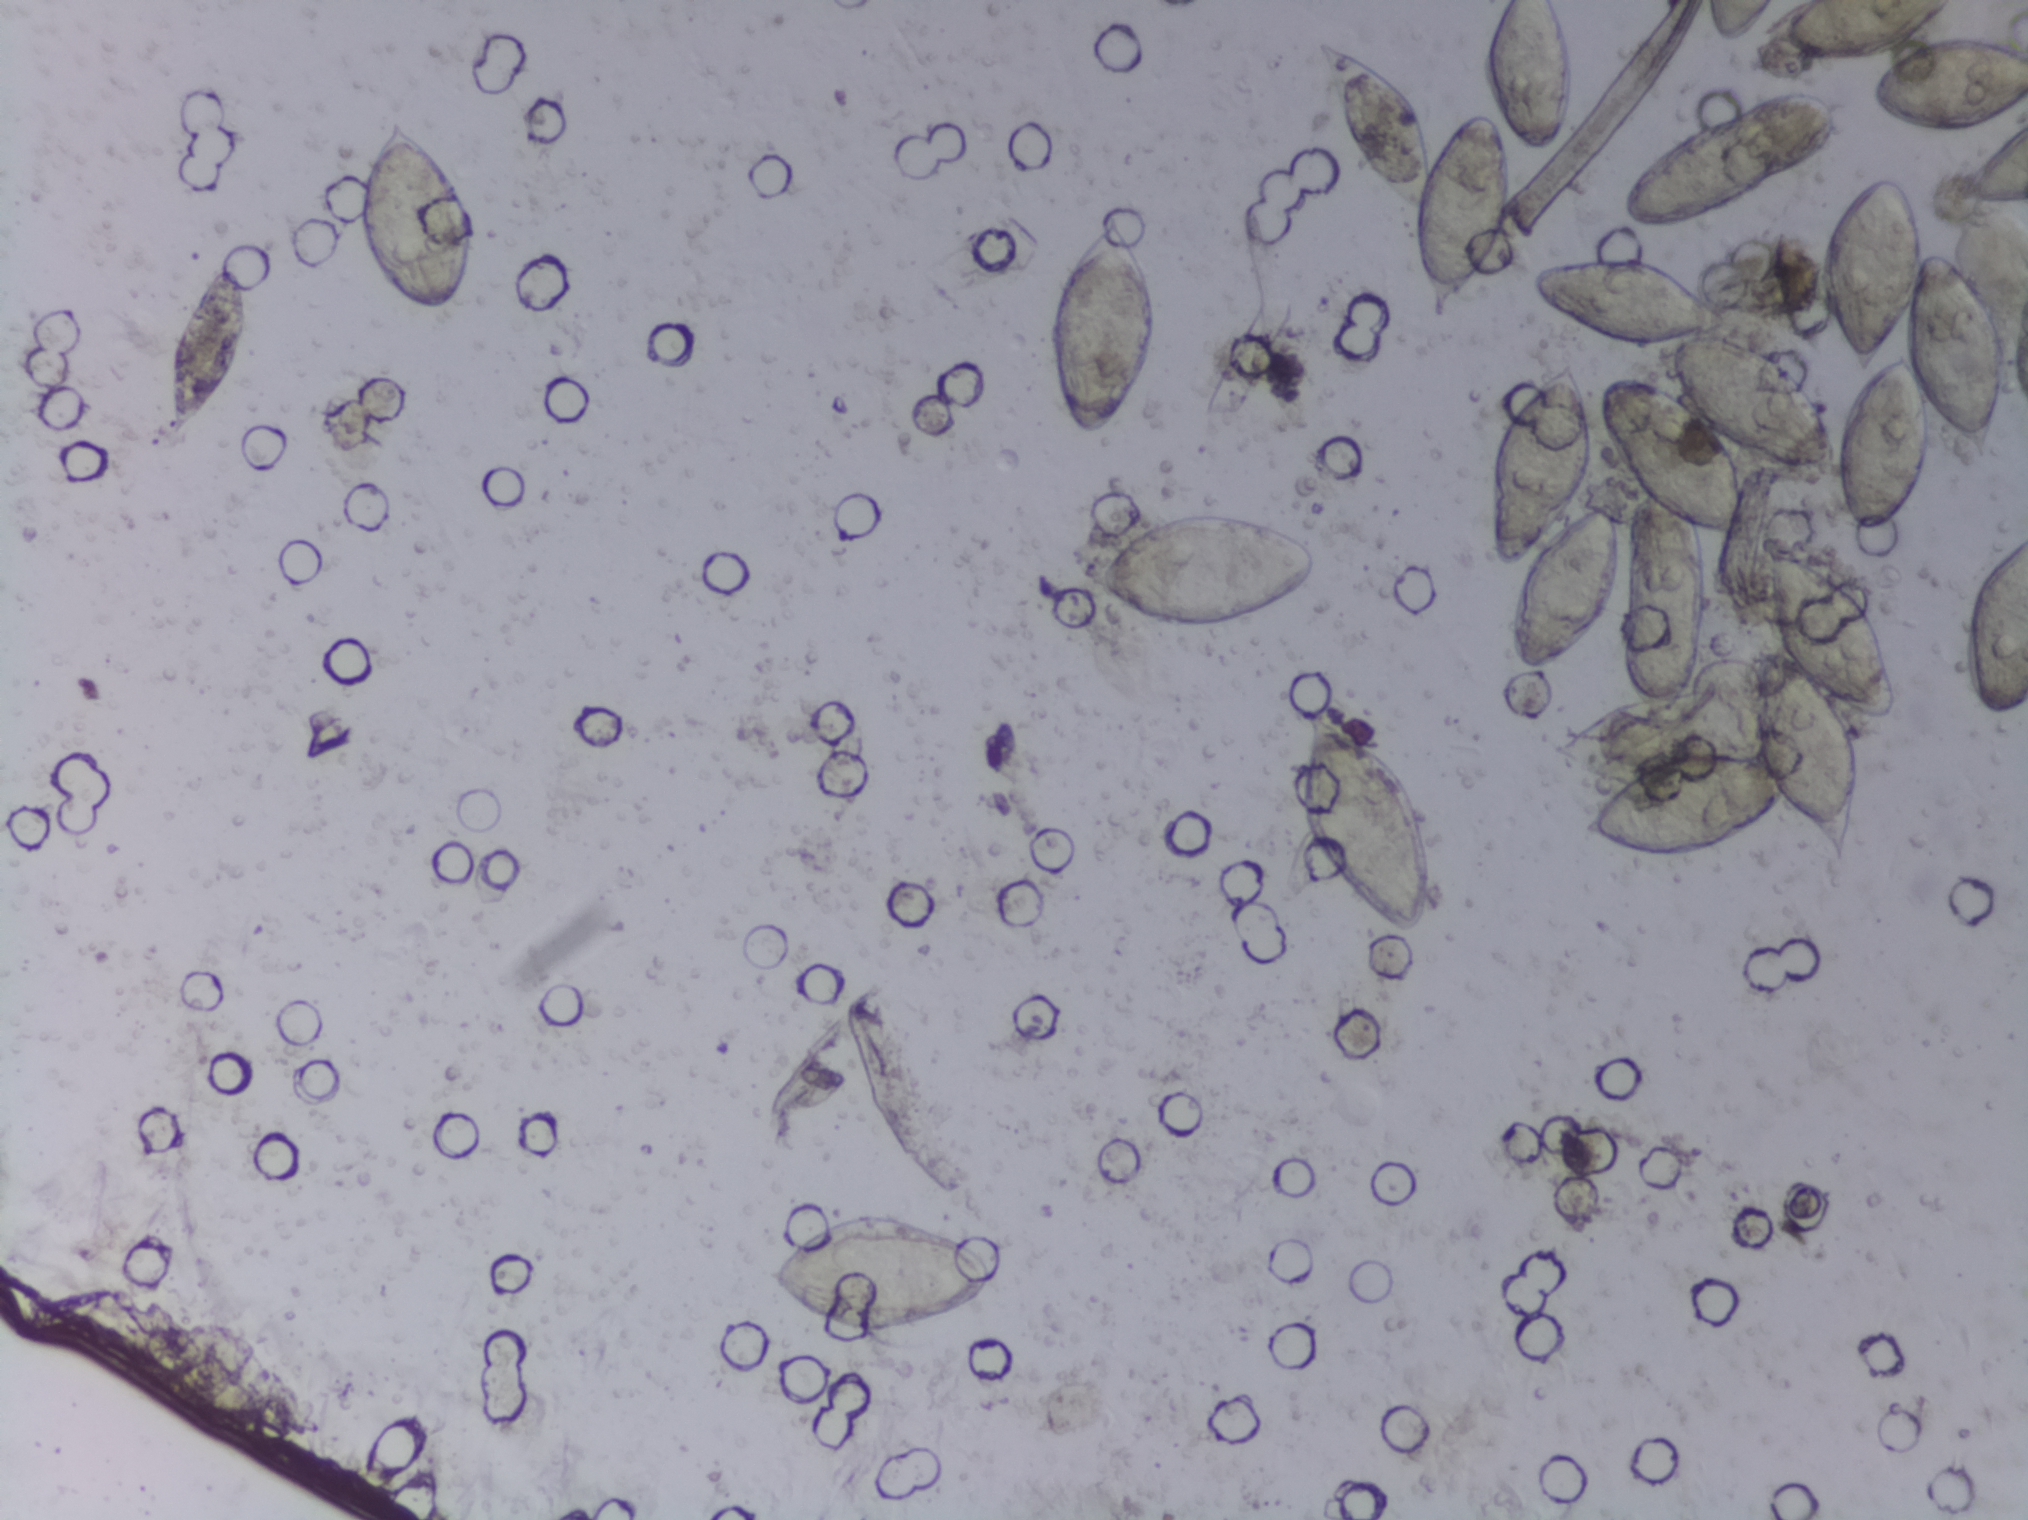
Microscope photograph (4× objective) of a membrane that a urine sample was filtered through.
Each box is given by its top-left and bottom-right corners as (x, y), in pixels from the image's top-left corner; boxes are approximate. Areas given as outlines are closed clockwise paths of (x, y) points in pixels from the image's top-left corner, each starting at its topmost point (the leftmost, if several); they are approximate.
Findings: 15 areas outlined as Schistosoma eggs. Locations: box top-left (166, 261), bottom-right (248, 437); box top-left (348, 113), bottom-right (481, 322); box top-left (767, 1212), bottom-right (991, 1336); box top-left (1043, 201), bottom-right (1165, 444); box top-left (1078, 507), bottom-right (1321, 636); box top-left (1294, 692), bottom-right (1437, 940); outline (1317, 38), (1382, 65), (1415, 100), (1435, 147), (1476, 108), (1492, 112), (1504, 127), (1512, 166), (1504, 237), (1472, 288), (1448, 305), (1438, 323), (1428, 322), (1411, 269), (1411, 214), (1359, 166), (1335, 111); box top-left (1483, 0), bottom-right (1575, 155) (reaching the top edge of the frame); box top-left (1621, 89), bottom-right (1846, 230); box top-left (1706, 0), bottom-right (1775, 42) (reaching the top edge of the frame); outline (1883, 168), (1913, 195), (1924, 243), (1940, 242), (1967, 266), (2006, 332), (2008, 383), (1993, 463), (1984, 465), (1931, 416), (1926, 463), (1912, 502), (1882, 531), (1858, 534), (1841, 509), (1836, 474), (1805, 478), (1729, 447), (1743, 472), (1758, 535), (1774, 535), (1842, 573), (1869, 600), (1886, 638), (1901, 704), (1897, 716), (1877, 726), (1844, 715), (1858, 783), (1850, 869), (1845, 873), (1837, 866), (1817, 835), (1781, 801), (1754, 834), (1688, 860), (1652, 862), (1584, 841), (1584, 813), (1651, 760), (1696, 749), (1756, 752), (1752, 675), (1772, 640), (1763, 623), (1758, 550), (1706, 535), (1711, 570), (1704, 640), (1695, 687), (1677, 714), (1648, 722), (1620, 688), (1623, 557), (1614, 608), (1604, 623), (1546, 672), (1511, 671), (1505, 630), (1521, 569), (1507, 570), (1488, 557), (1481, 514), (1481, 488), (1505, 420), (1574, 356), (1595, 414), (1598, 455), (1566, 519), (1609, 492), (1623, 534), (1639, 491), (1612, 454), (1602, 382), (1614, 374), (1643, 375), (1671, 385), (1665, 348), (1591, 340), (1536, 301), (1528, 274), (1558, 252), (1637, 252), (1691, 276), (1723, 308), (1727, 332), (1783, 360), (1812, 388), (1836, 446), (1845, 400), (1862, 380), (1836, 351), (1825, 317), (1820, 256), (1845, 195) (a cluster of eggs); box top-left (1759, 0), bottom-right (1956, 64) (reaching the top edge of the frame); box top-left (1871, 38), bottom-right (2027, 132) (reaching the right edge of the frame); box top-left (1961, 119), bottom-right (2027, 204) (reaching the right edge of the frame); box top-left (1964, 530), bottom-right (2027, 715) (reaching the right edge of the frame). A single outlined area may contain several eggs.